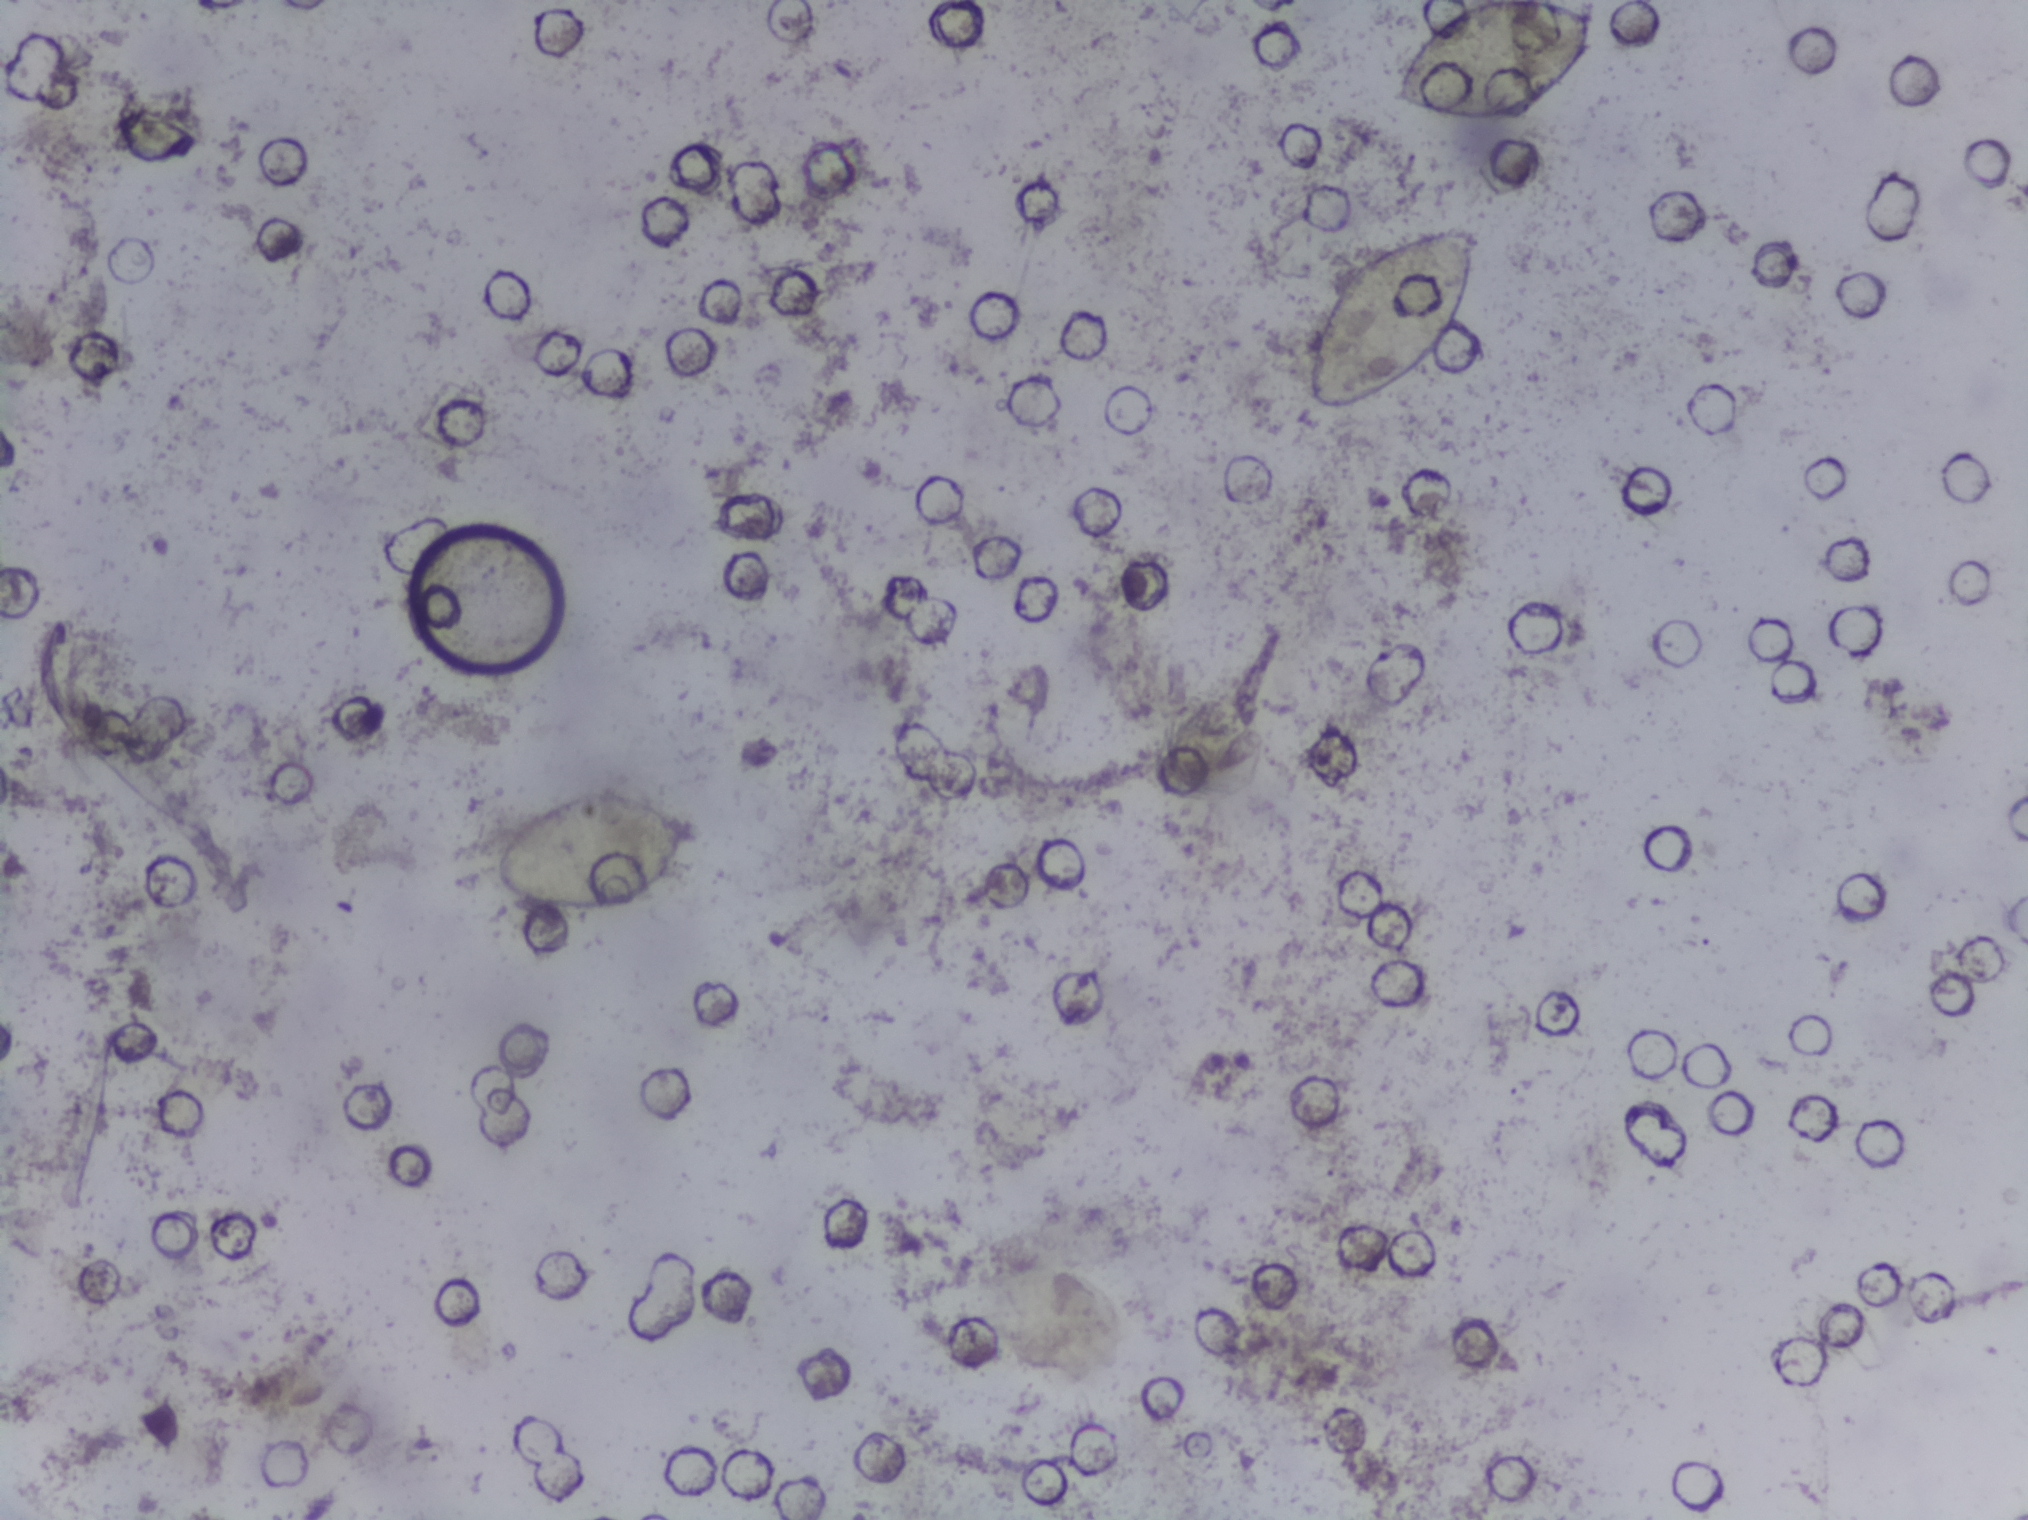
Urine filtration membrane under a 4× objective, photographed by an automated digital microscope.
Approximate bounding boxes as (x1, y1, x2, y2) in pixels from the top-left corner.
Outlined Schistosoma egg areas, left to right:
1. (490, 786, 702, 910)
2. (1301, 221, 1482, 414)
3. (1385, 0, 1602, 119) (reaching the top edge of the frame)
Eggs that touch can end up inside the same outlined area.